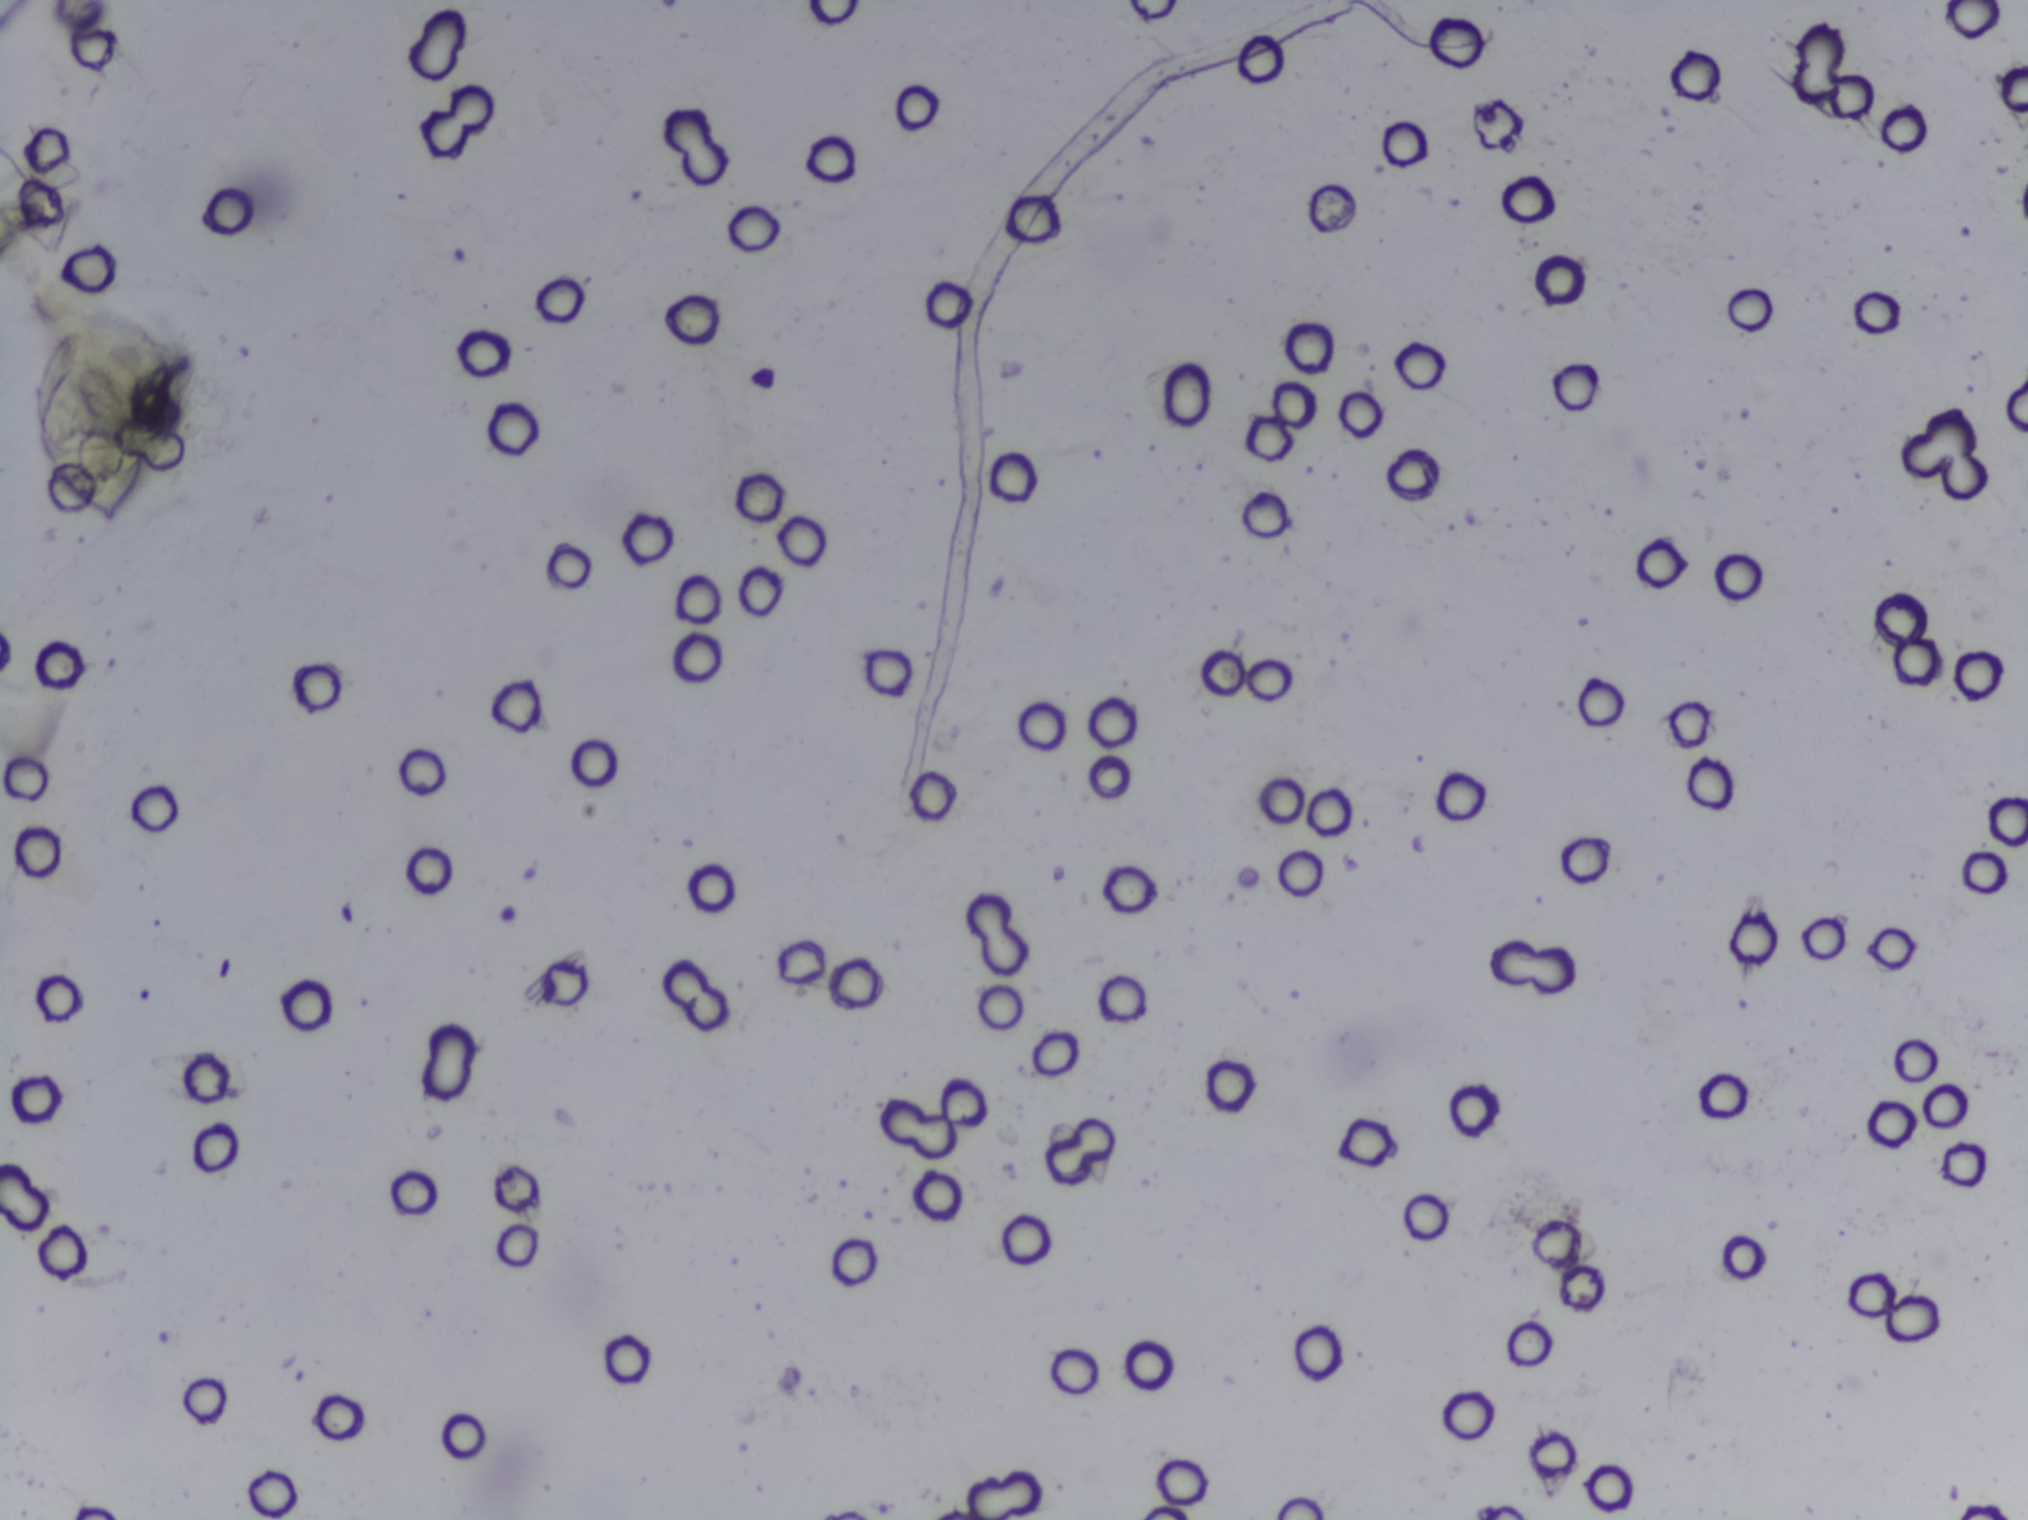
Urine filtration membrane under a 4× objective, photographed by an automated digital microscope.
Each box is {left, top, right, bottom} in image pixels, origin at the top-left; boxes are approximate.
Findings: one area outlined as Schistosoma eggs. Location: {29, 328, 146, 532}. The marked pixels themselves, not the box around them, cover about 0.6% of the image. An outlined area can hold more than one egg.